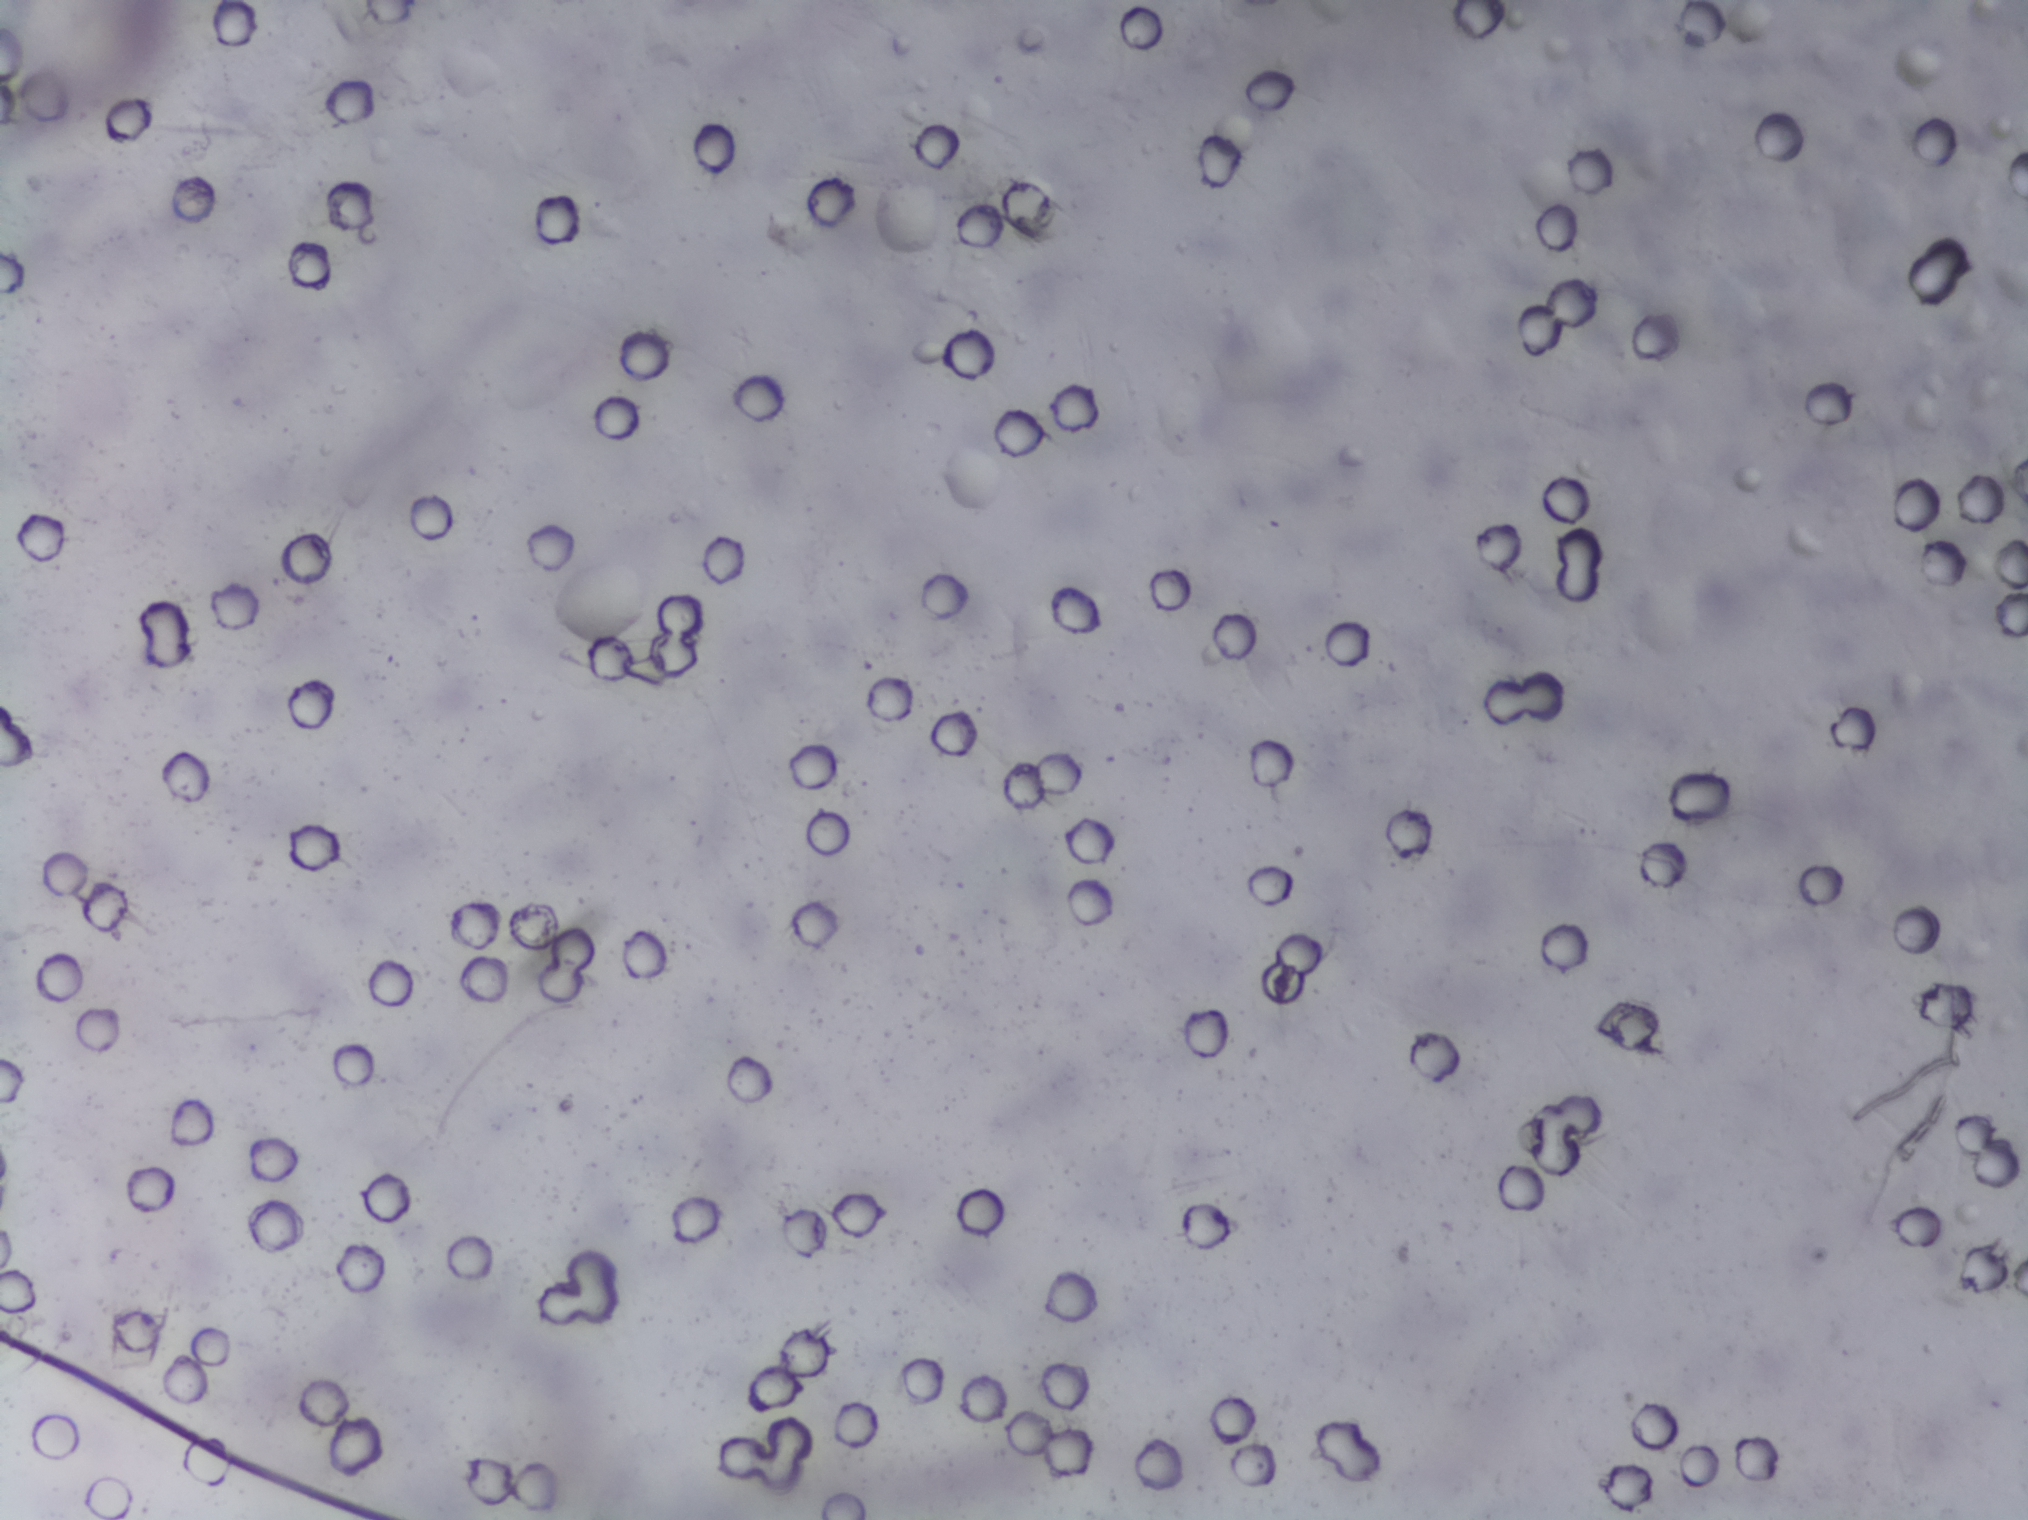
Photograph from an automated digital microscope: urine filter membrane, 4× objective. The image covers about 1.5 × 1.1 mm of the membrane.
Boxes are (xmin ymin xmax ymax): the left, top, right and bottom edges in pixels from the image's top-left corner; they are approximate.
Schistosoma eggs: none outlined.